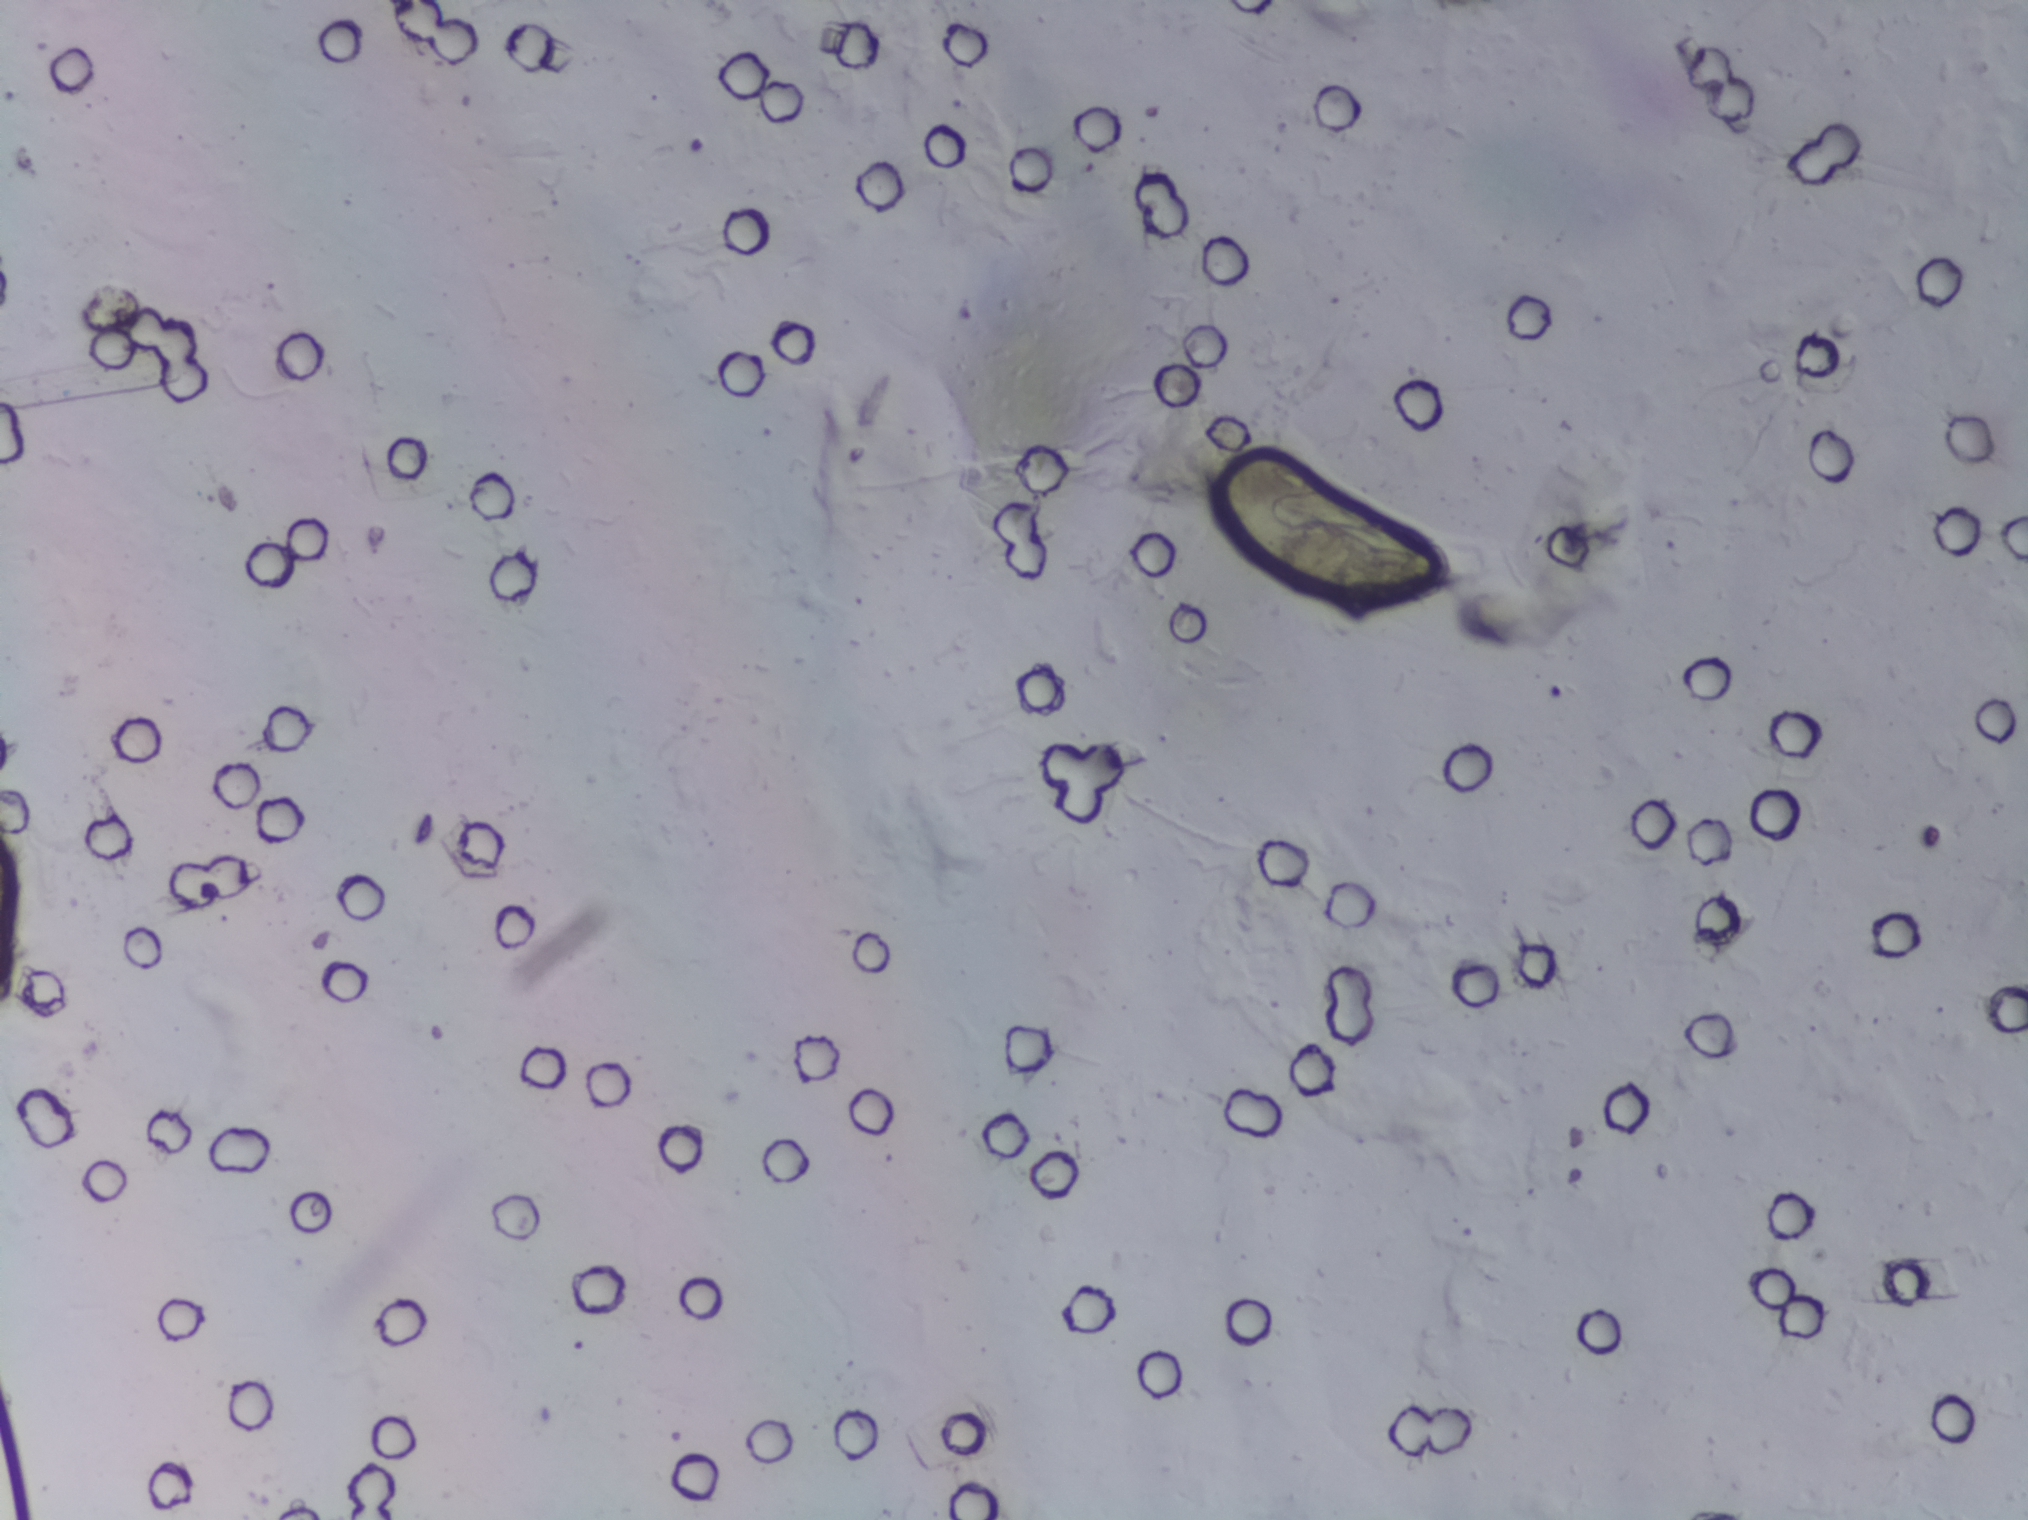
Urine filtration membrane under a 4× objective, photographed by an automated digital microscope. The image covers about 1.5 × 1.1 mm of the membrane.
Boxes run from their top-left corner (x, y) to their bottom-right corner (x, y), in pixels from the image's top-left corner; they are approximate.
The expert annotation outlines Schistosoma eggs at (1199, 449) to (1460, 618). A single outlined area may contain several eggs.